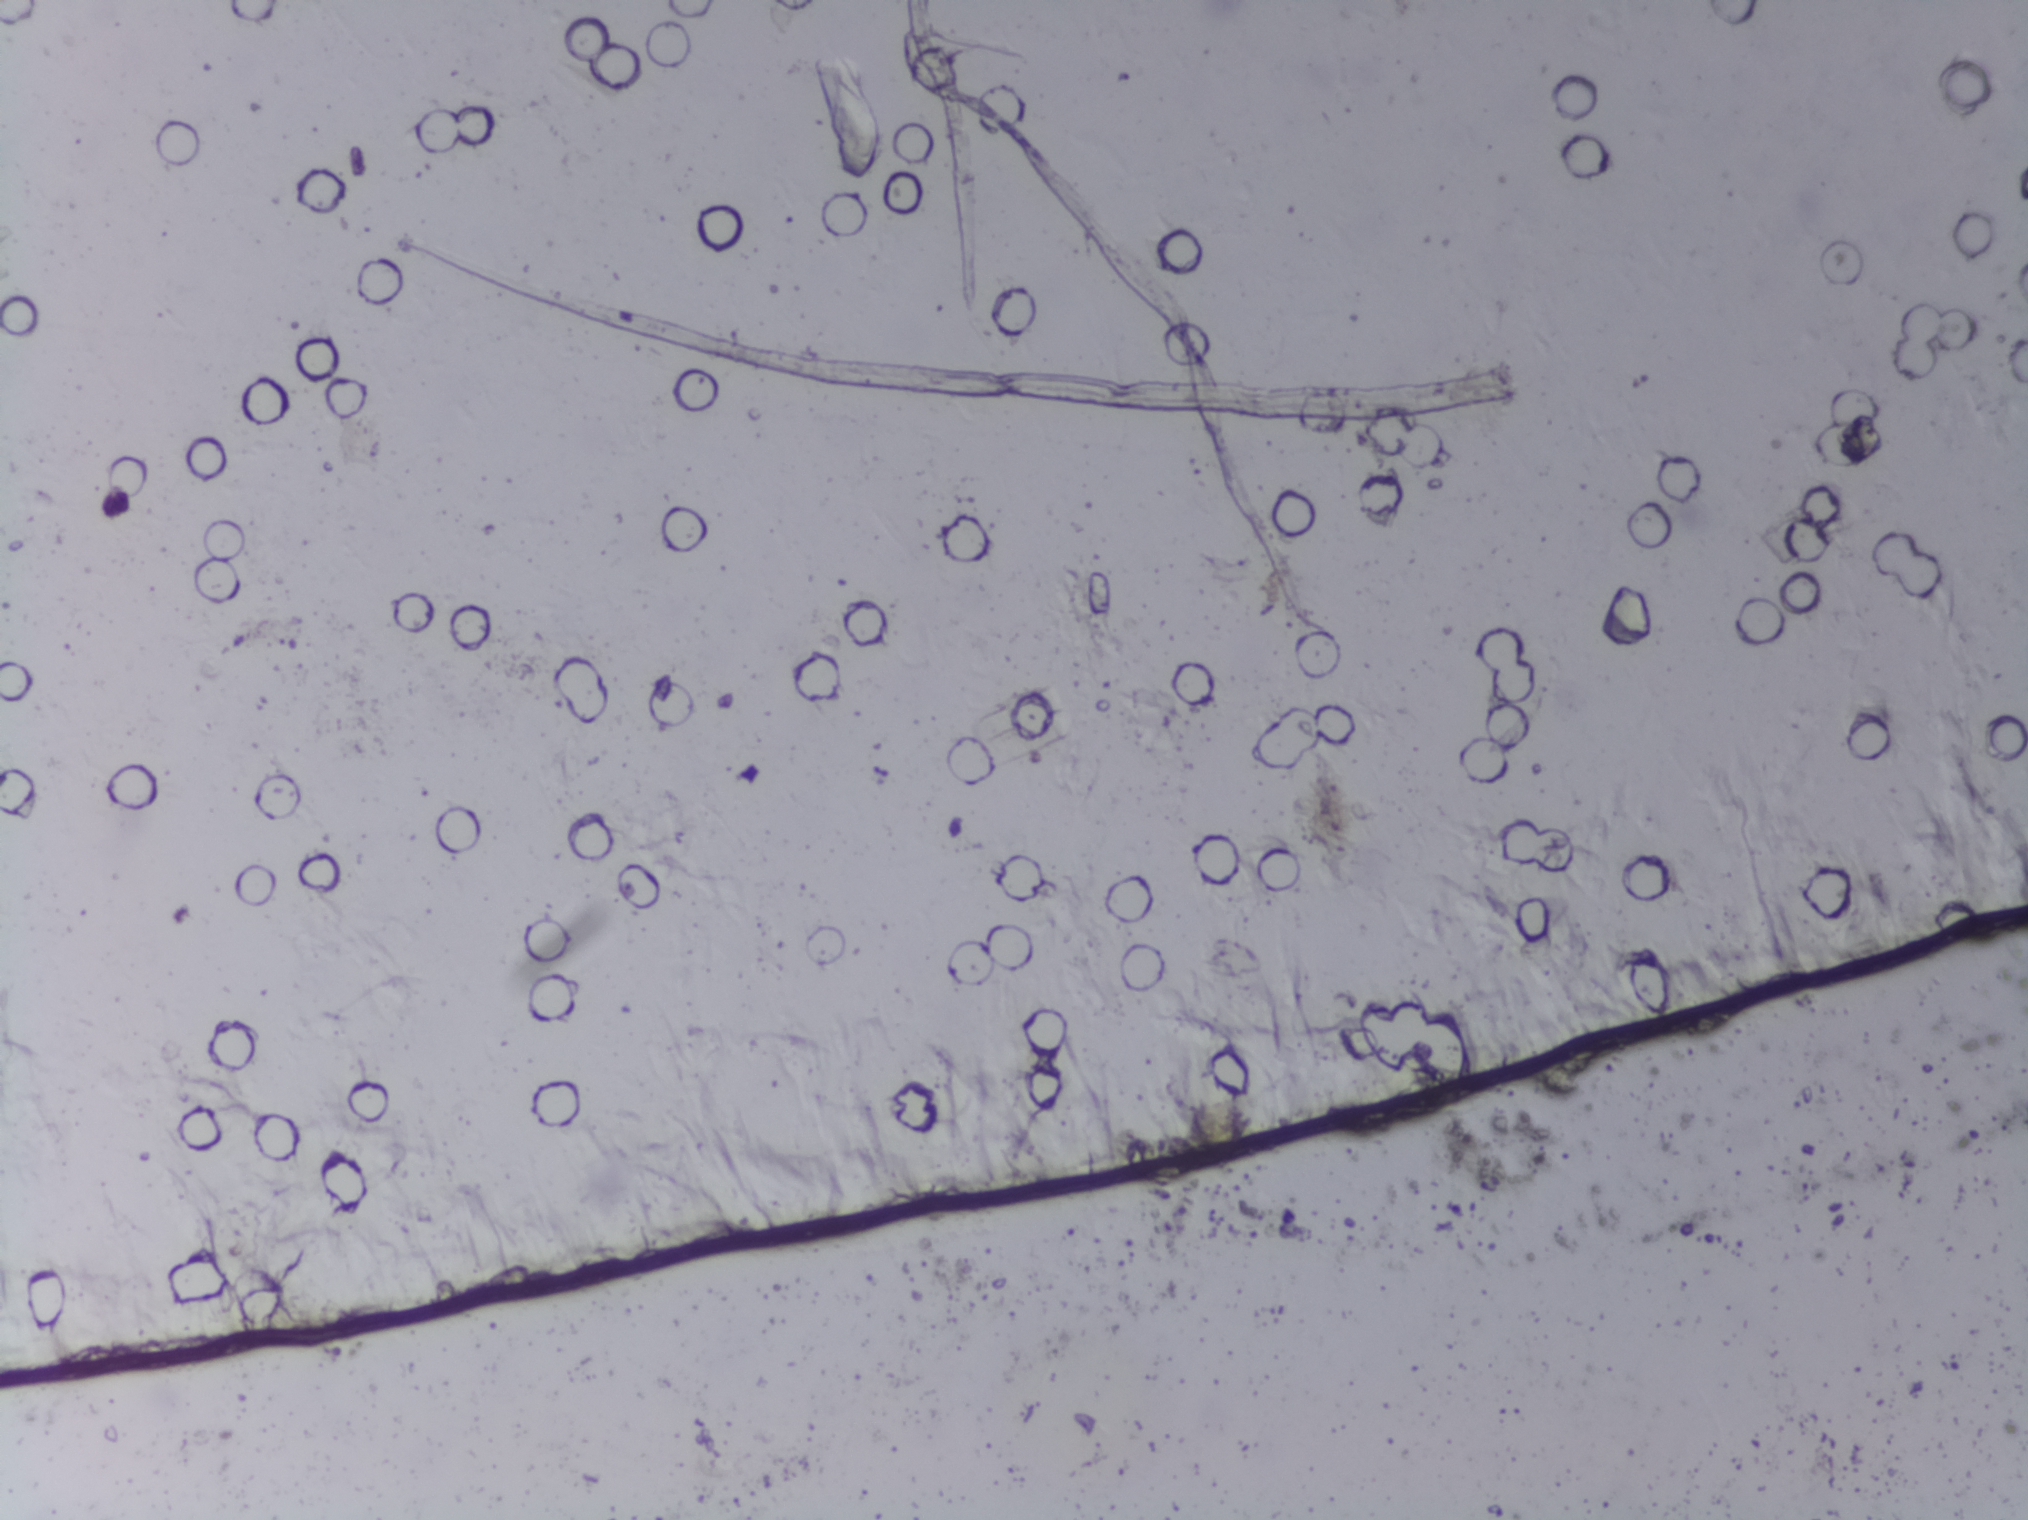
Photograph from an automated digital microscope: urine filter membrane, 4× objective. The field of view is about 1.5 mm × 1.1 mm.
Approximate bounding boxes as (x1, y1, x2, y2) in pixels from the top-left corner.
No area of this image was outlined as a Schistosoma egg.